Photomicrograph of a urine filtration membrane, 4× objective. The field of view is about 1.5 mm × 1.1 mm.
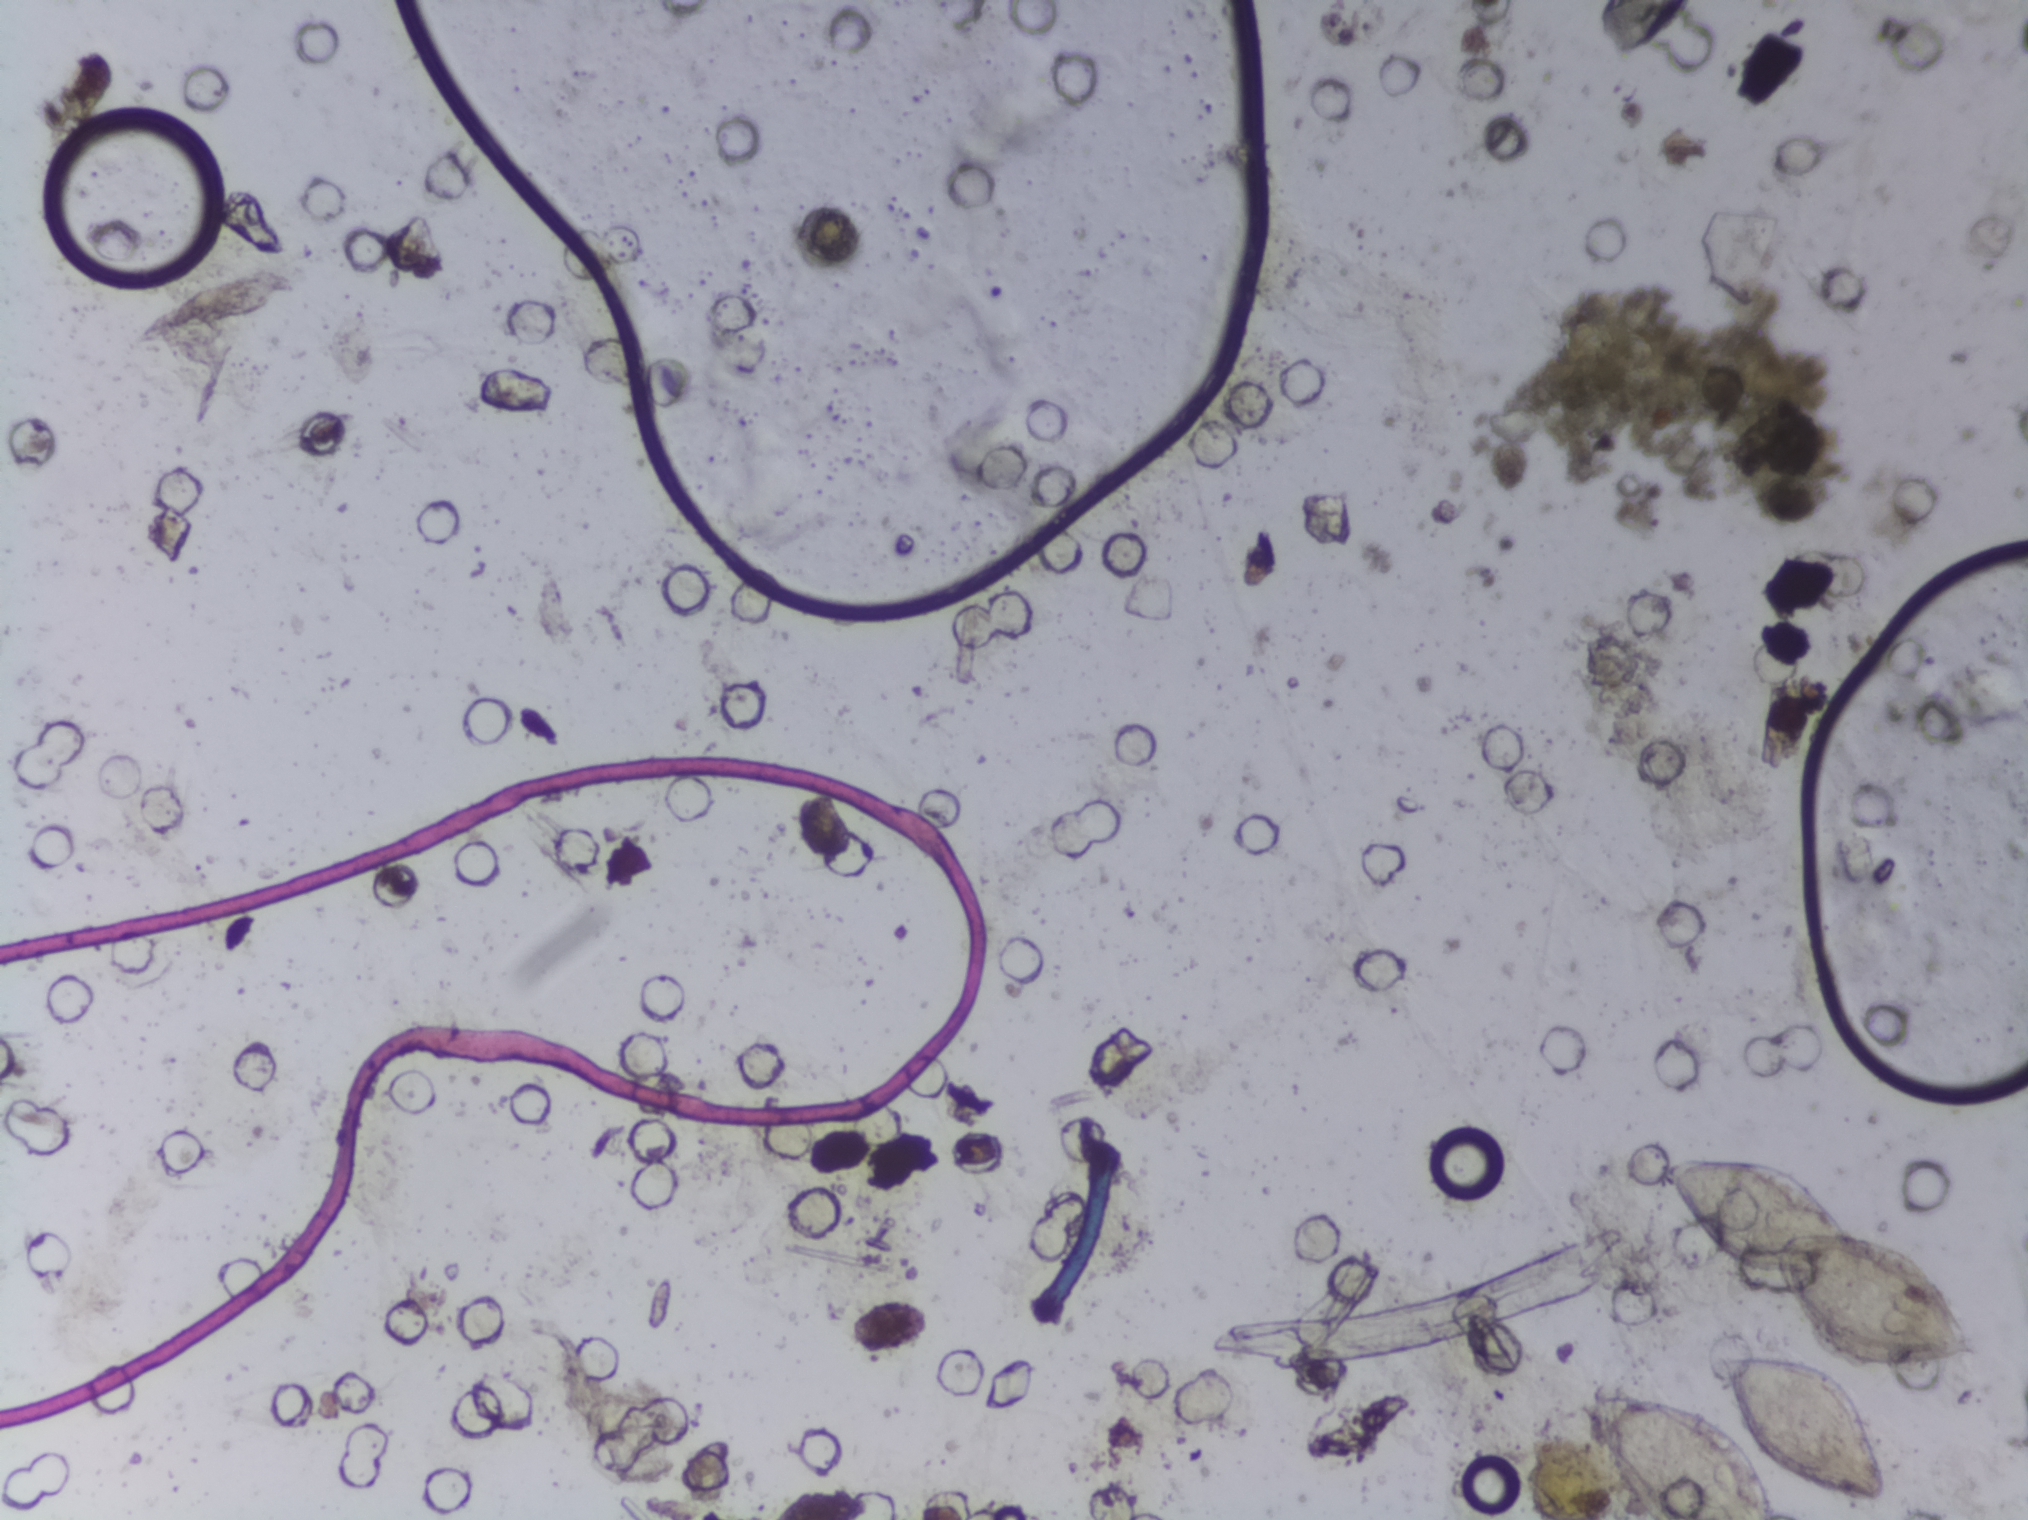
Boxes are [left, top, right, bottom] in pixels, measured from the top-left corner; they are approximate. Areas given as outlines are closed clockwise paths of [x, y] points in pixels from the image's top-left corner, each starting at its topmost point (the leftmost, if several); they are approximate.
The expert annotation outlines Schistosoma eggs in two areas, left to right: box [1588, 1350, 1893, 1519] (reaching the bottom edge of the frame) and outline [1688, 1150], [1788, 1164], [1813, 1178], [1860, 1227], [1906, 1241], [1955, 1291], [1990, 1361], [1885, 1369], [1844, 1361], [1799, 1318], [1781, 1278], [1725, 1268], [1686, 1228], [1669, 1203], [1661, 1163]. Eggs that touch can end up inside the same outlined area.